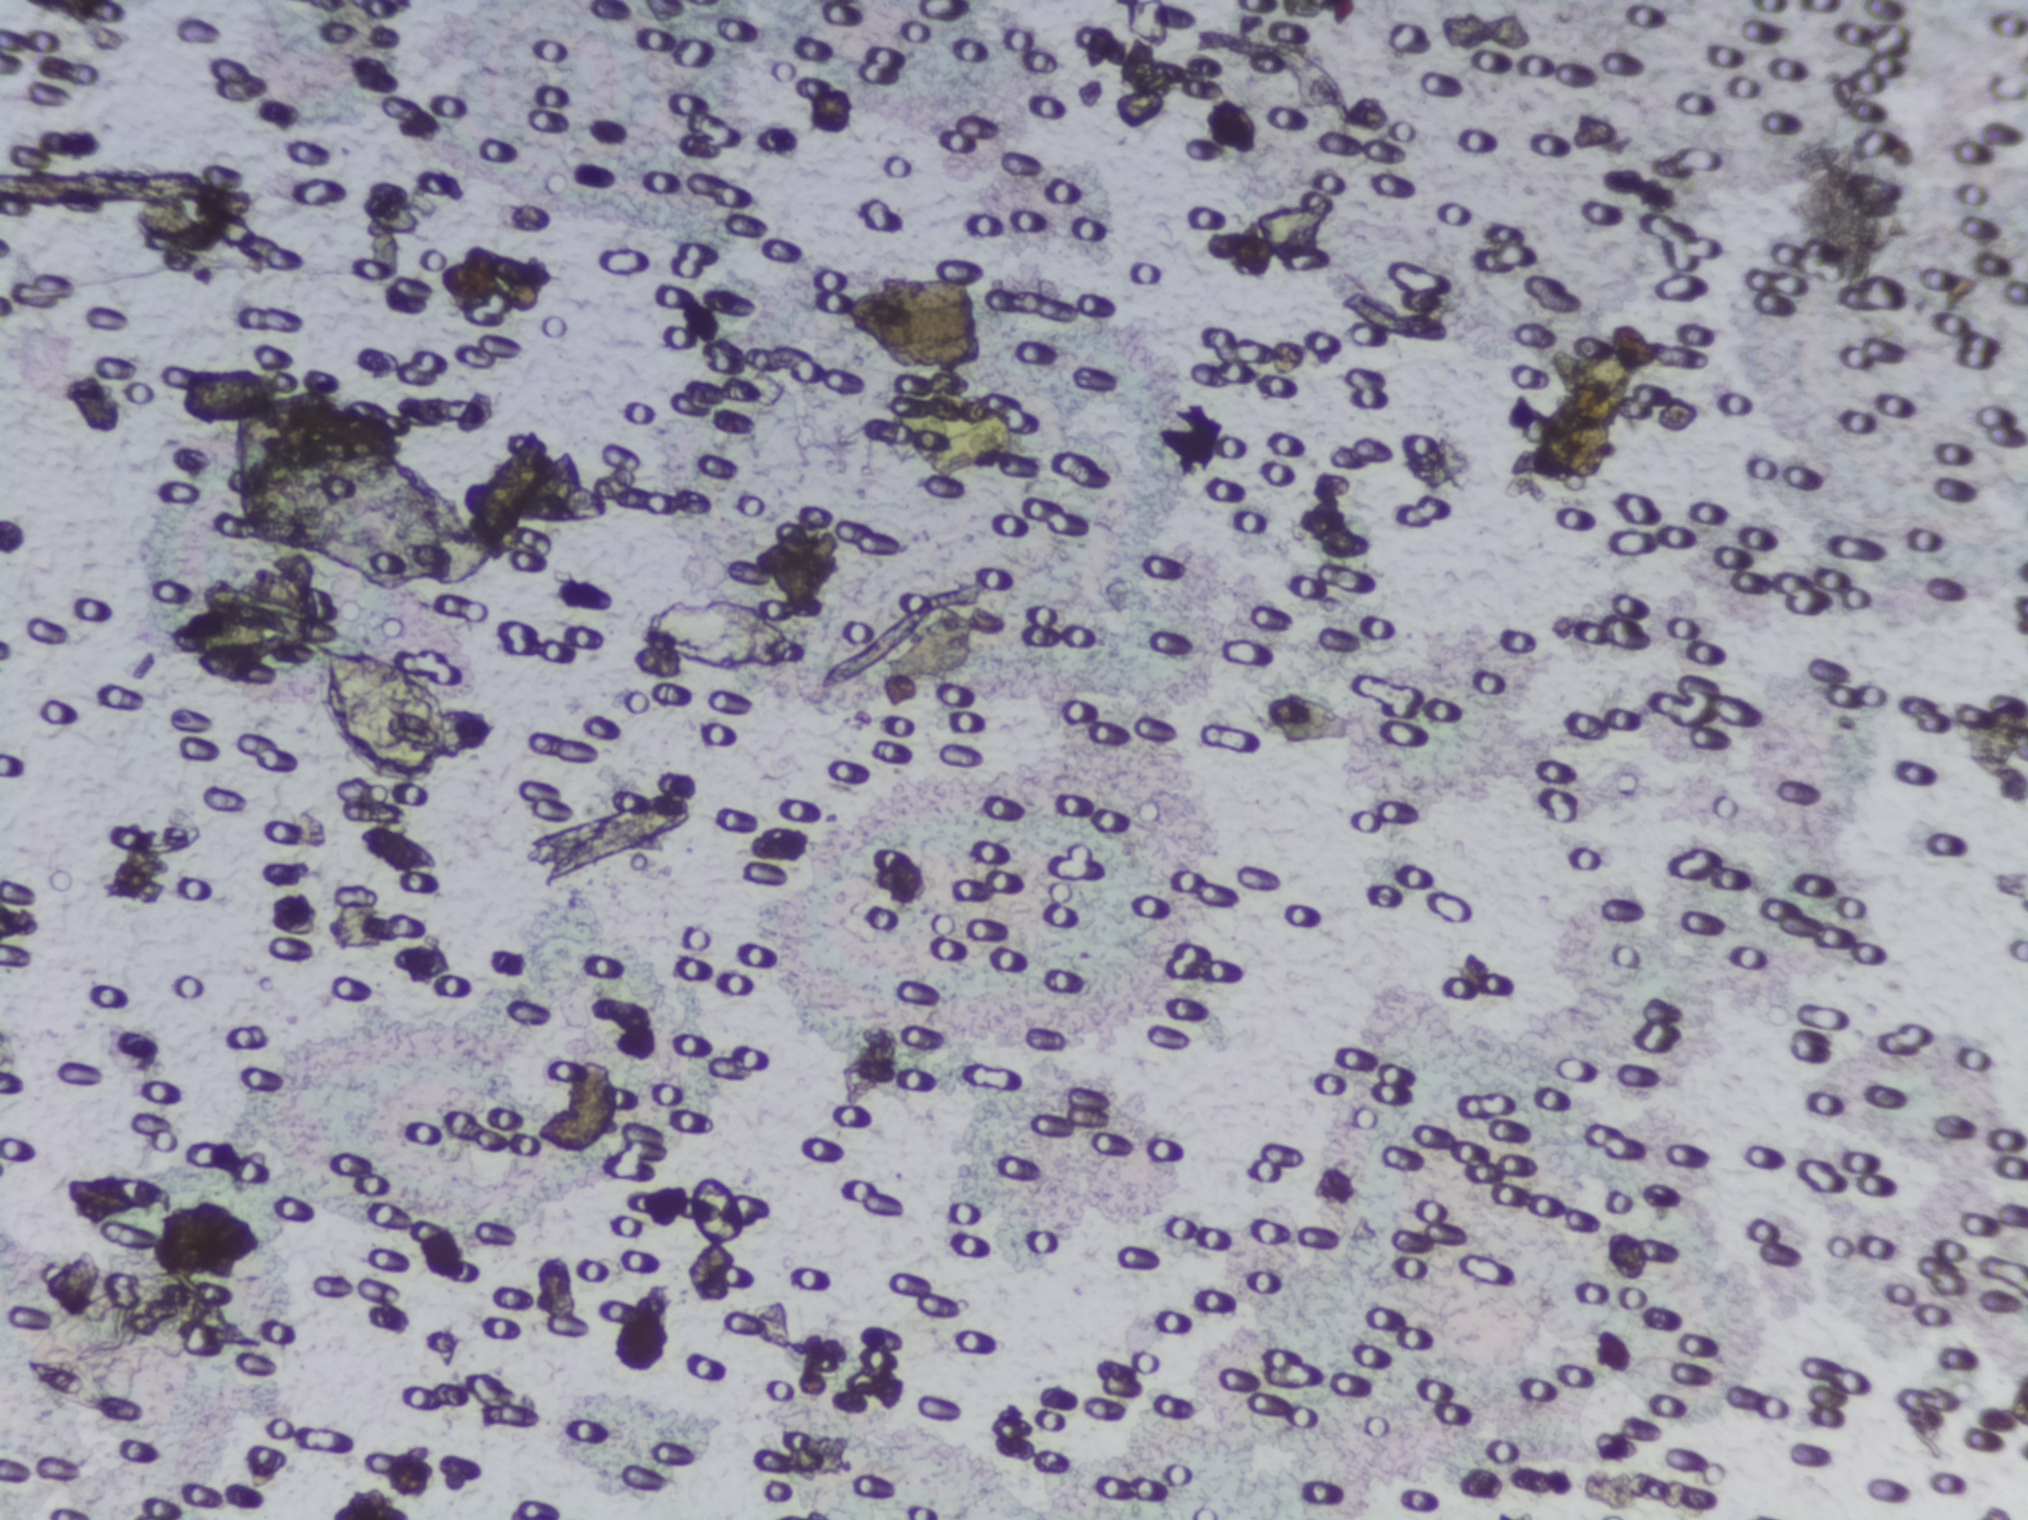
Photograph from an automated digital microscope: urine filter membrane, 4× objective. The image covers about 1.5 × 1.1 mm of the membrane.
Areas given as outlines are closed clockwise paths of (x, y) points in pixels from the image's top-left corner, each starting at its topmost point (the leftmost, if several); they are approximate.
One area of this image is outlined as Schistosoma eggs: outline (207, 572), (267, 574), (312, 590), (342, 615), (328, 646), (429, 676), (447, 688), (460, 708), (461, 737), (440, 775), (390, 782), (362, 766), (318, 699), (306, 653), (292, 661), (220, 661), (156, 647), (154, 630), (165, 599). Eggs that touch can end up inside the same outlined area. Any one outlined egg may, rarely, be S. mansoni rather than S. haematobium.